Photograph from an automated digital microscope: urine filter membrane, 4× objective.
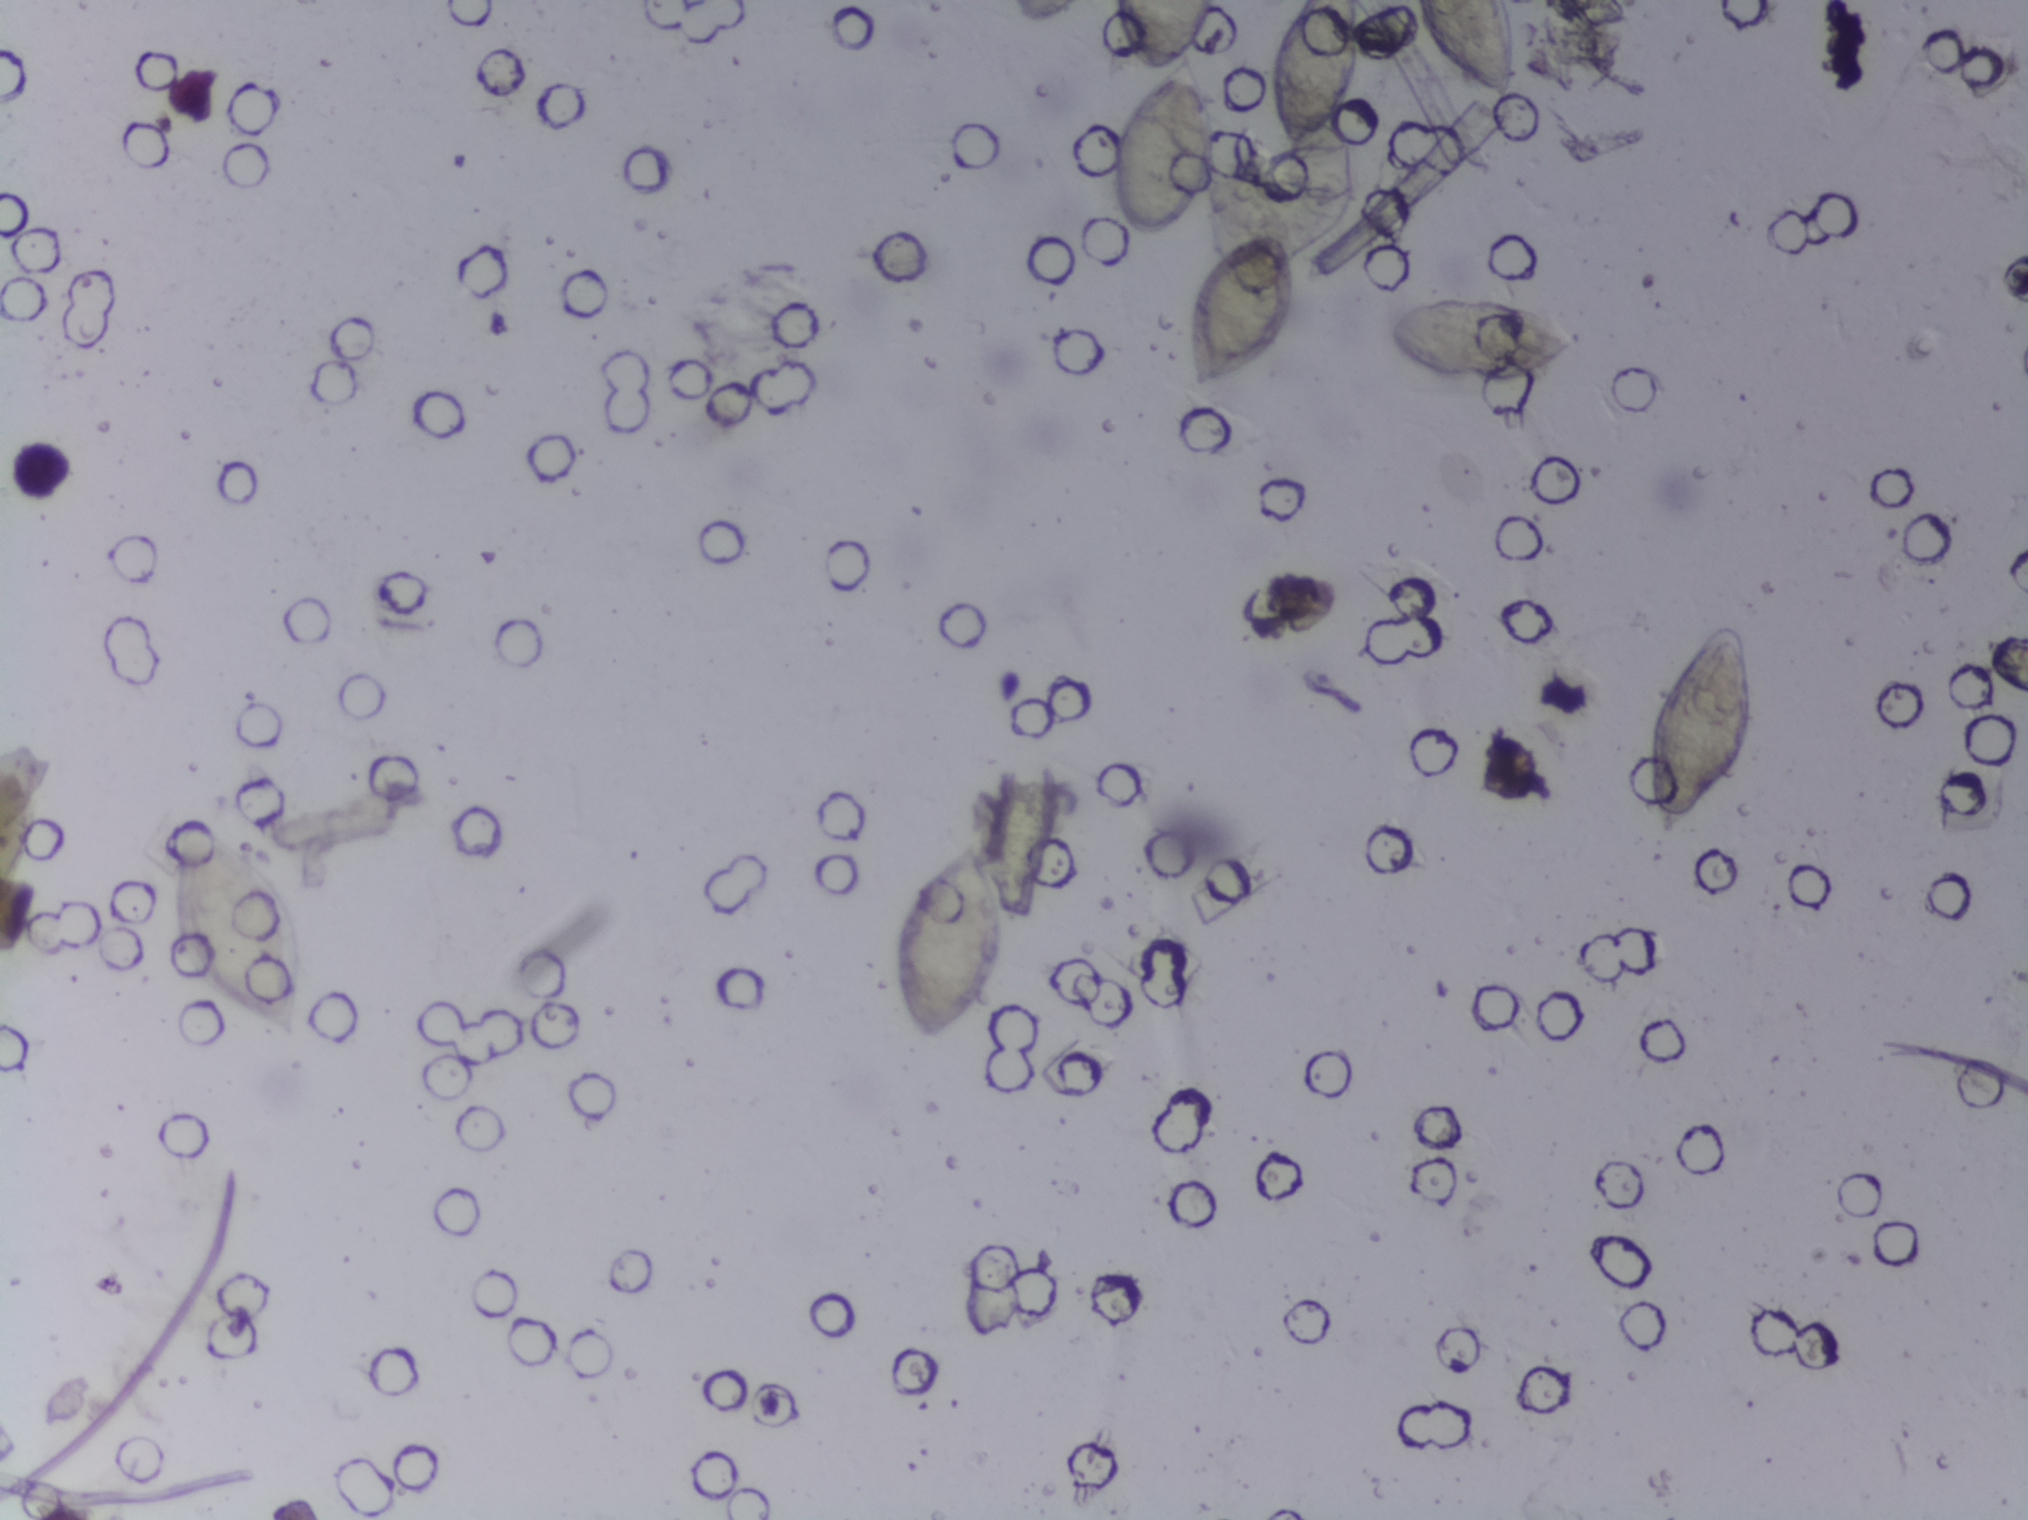
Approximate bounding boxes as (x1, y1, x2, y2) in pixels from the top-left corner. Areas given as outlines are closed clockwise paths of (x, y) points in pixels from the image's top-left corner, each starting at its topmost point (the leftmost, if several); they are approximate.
Seven areas of this image are outlined as Schistosoma eggs, from left to right: box (167, 816, 303, 1049); box (891, 839, 1007, 1053); box (1106, 0, 1223, 245) (reaching the top edge of the frame); outline (1302, 0), (1363, 4), (1355, 93), (1329, 134), (1352, 139), (1356, 205), (1340, 230), (1295, 268), (1295, 308), (1275, 358), (1197, 399), (1184, 373), (1183, 309), (1202, 262), (1240, 228), (1247, 176), (1280, 147), (1267, 113), (1267, 65) (reaching the top edge of the frame); box (1384, 292, 1576, 383); box (1414, 0, 1521, 105) (reaching the top edge of the frame); box (1634, 620, 1756, 838). Marked pixels, not the boxes and the outline around them: about 4.4% of the image. An outlined area can hold more than one egg.